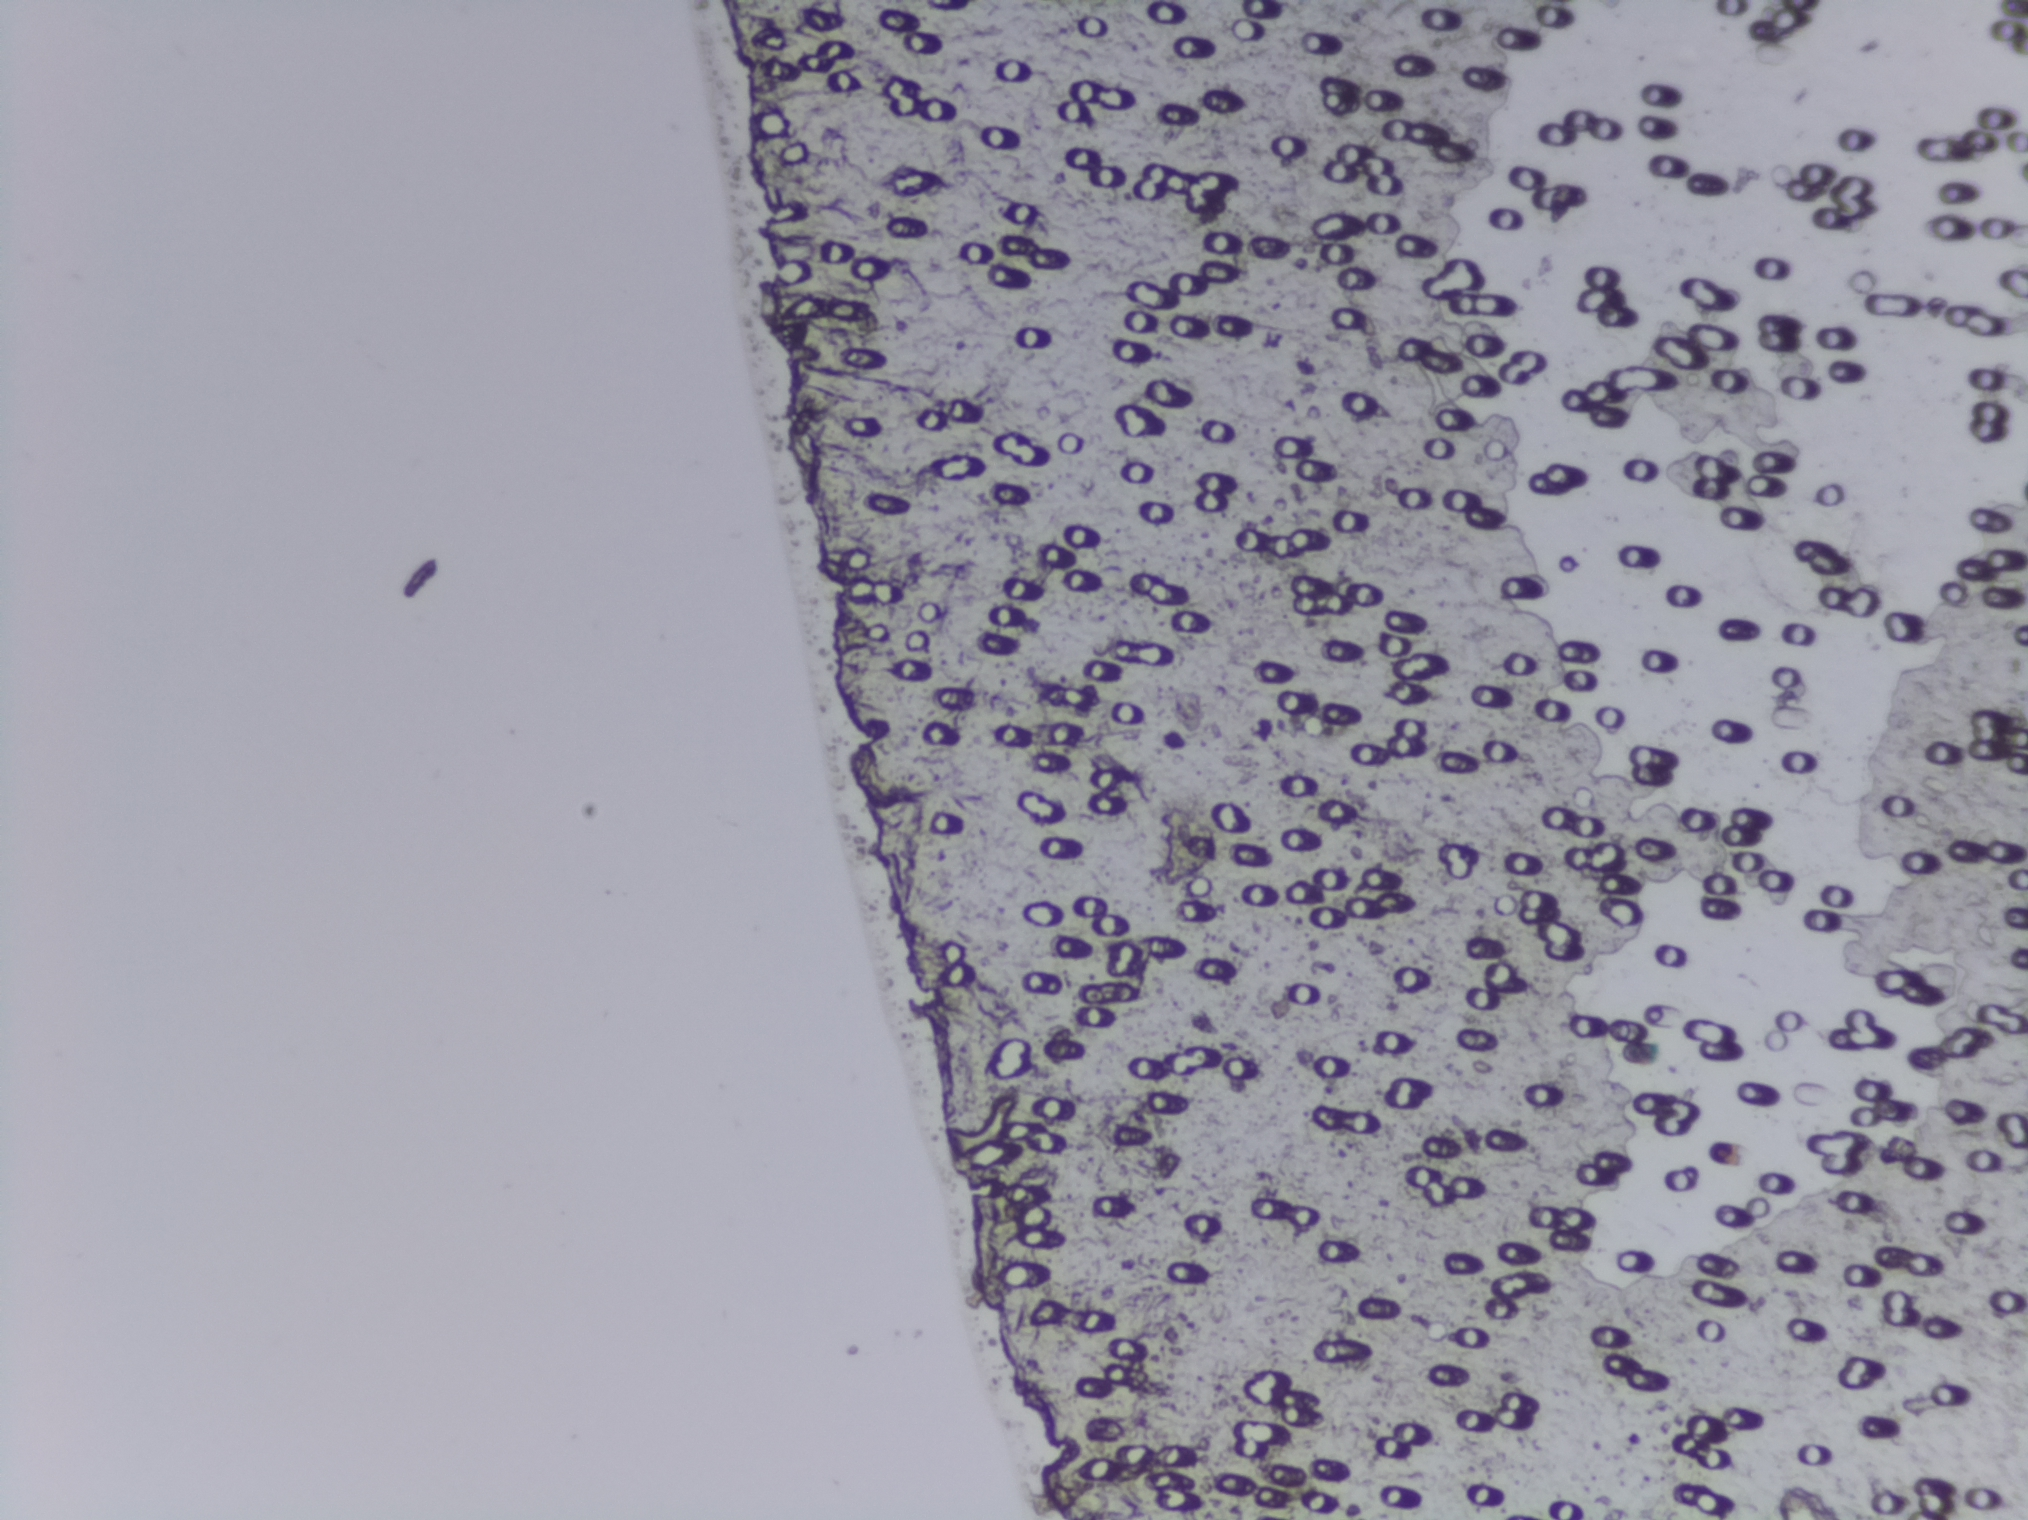
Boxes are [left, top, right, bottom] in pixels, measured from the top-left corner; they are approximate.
Schistosoma eggs: none outlined.
Urine filter membrane photographed through a 4× microscope objective. Field of view: about 1.5 mm wide and 1.1 mm high.